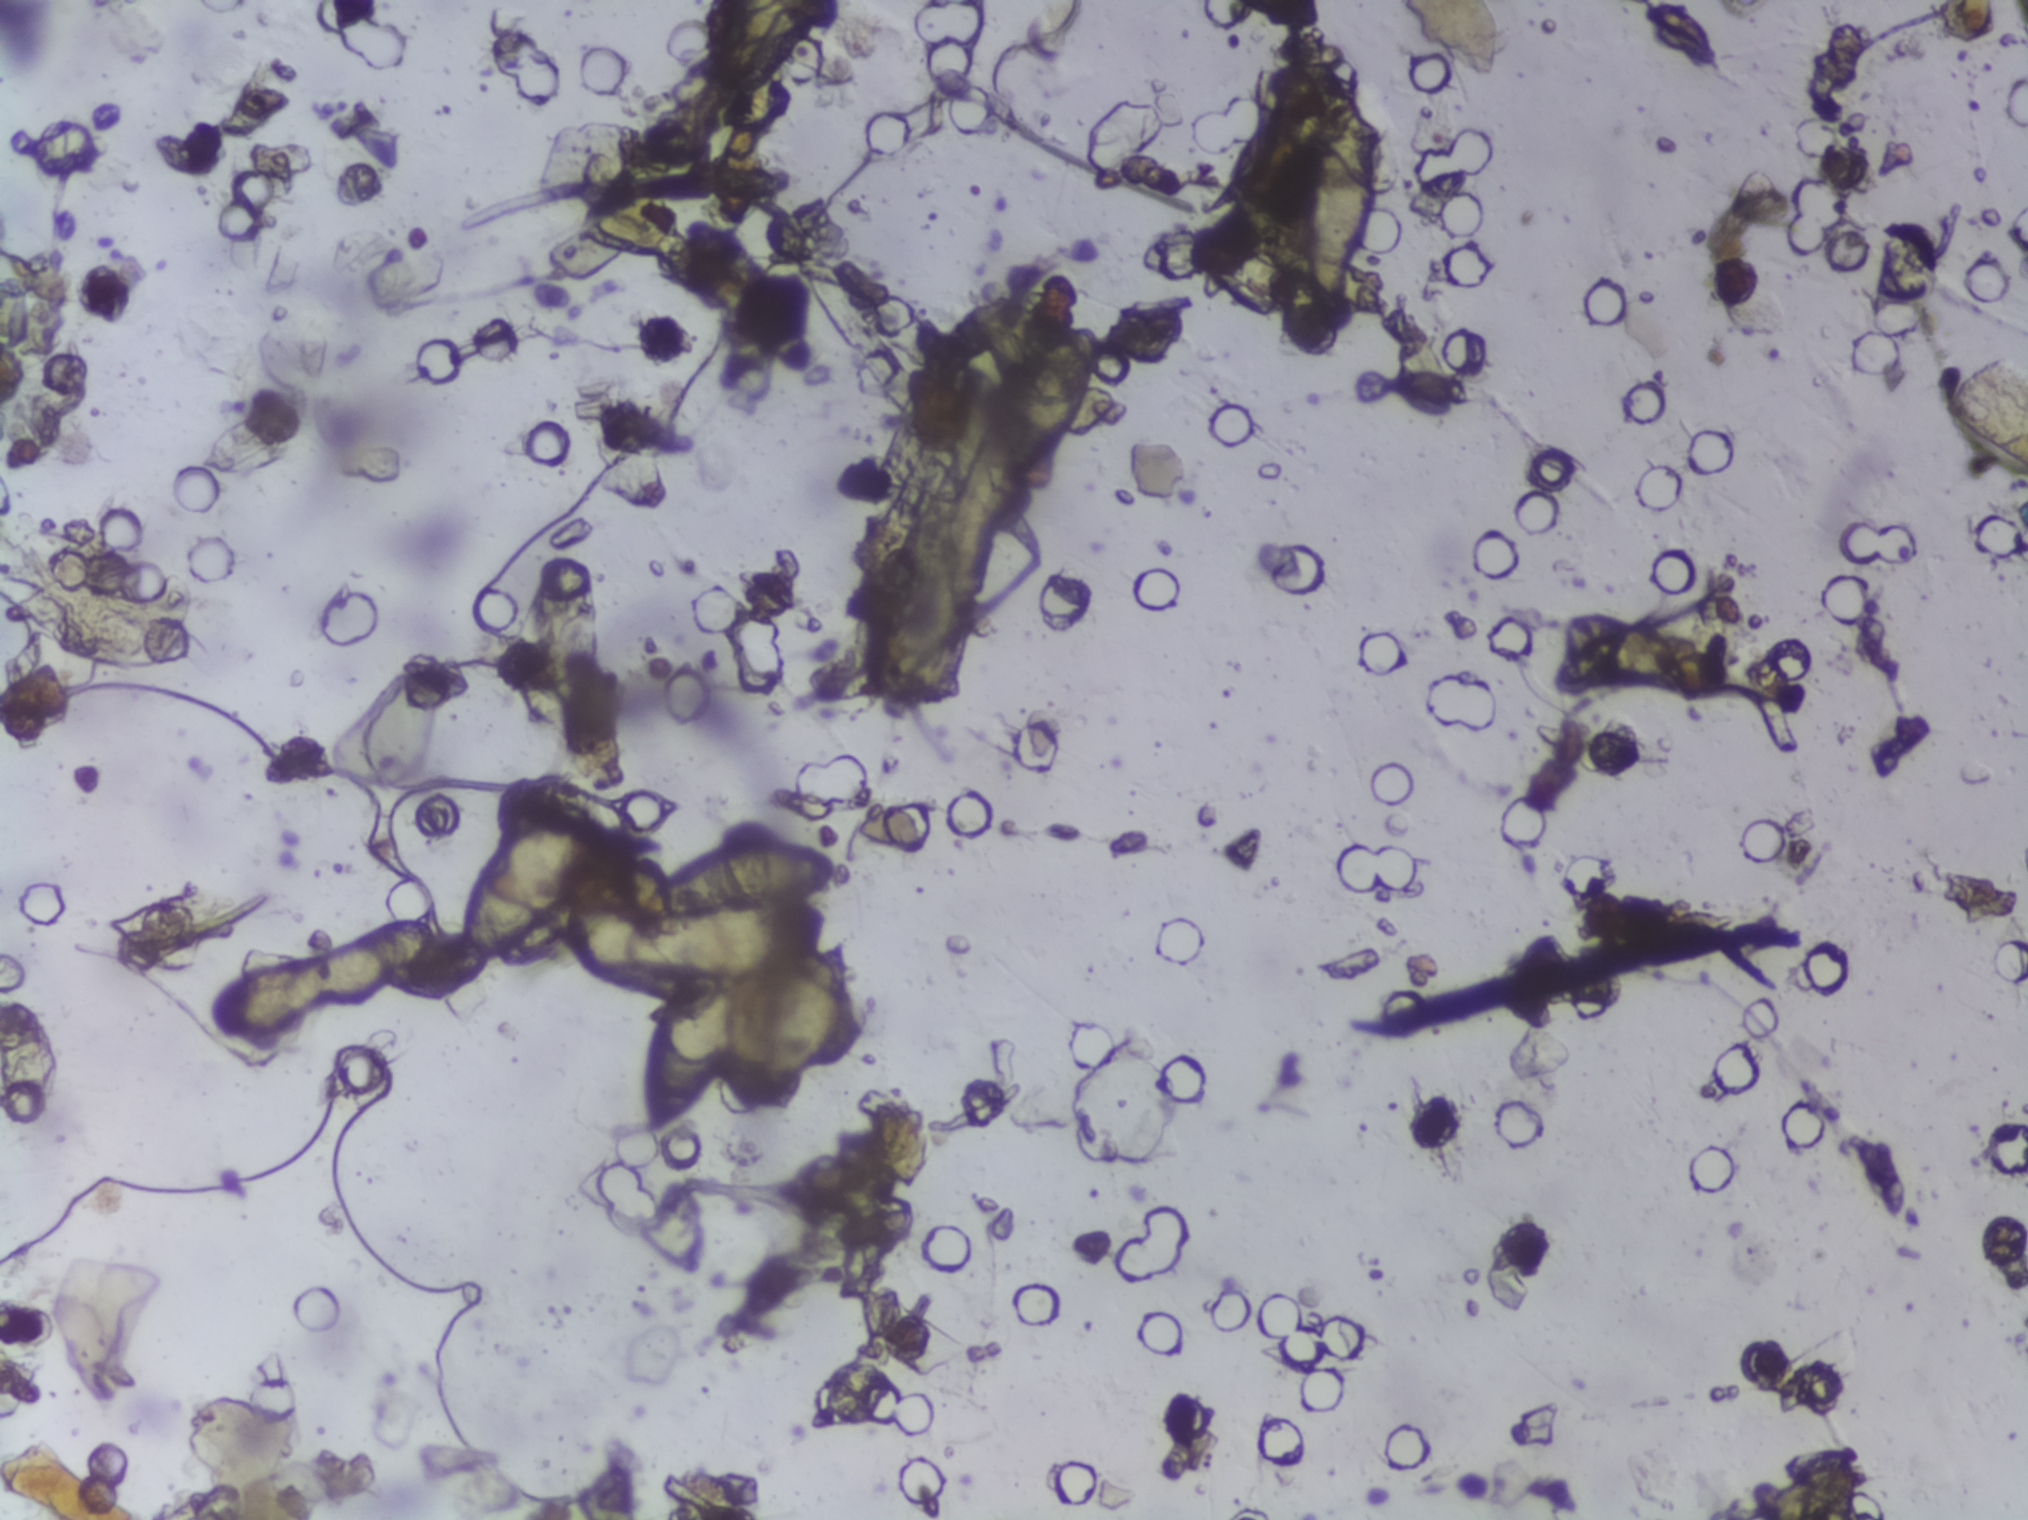
Photomicrograph of a urine filtration membrane, 4× objective.
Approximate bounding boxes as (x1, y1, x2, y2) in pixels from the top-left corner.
Areas outlined as Schistosoma eggs, left to right:
1. (329, 917, 436, 975)
2. (459, 813, 591, 955)
3. (624, 837, 856, 1130)
4. (997, 323, 1101, 472)
5. (1298, 106, 1380, 302)
6. (1559, 614, 1693, 684)
Eggs that touch can end up inside the same outlined area.